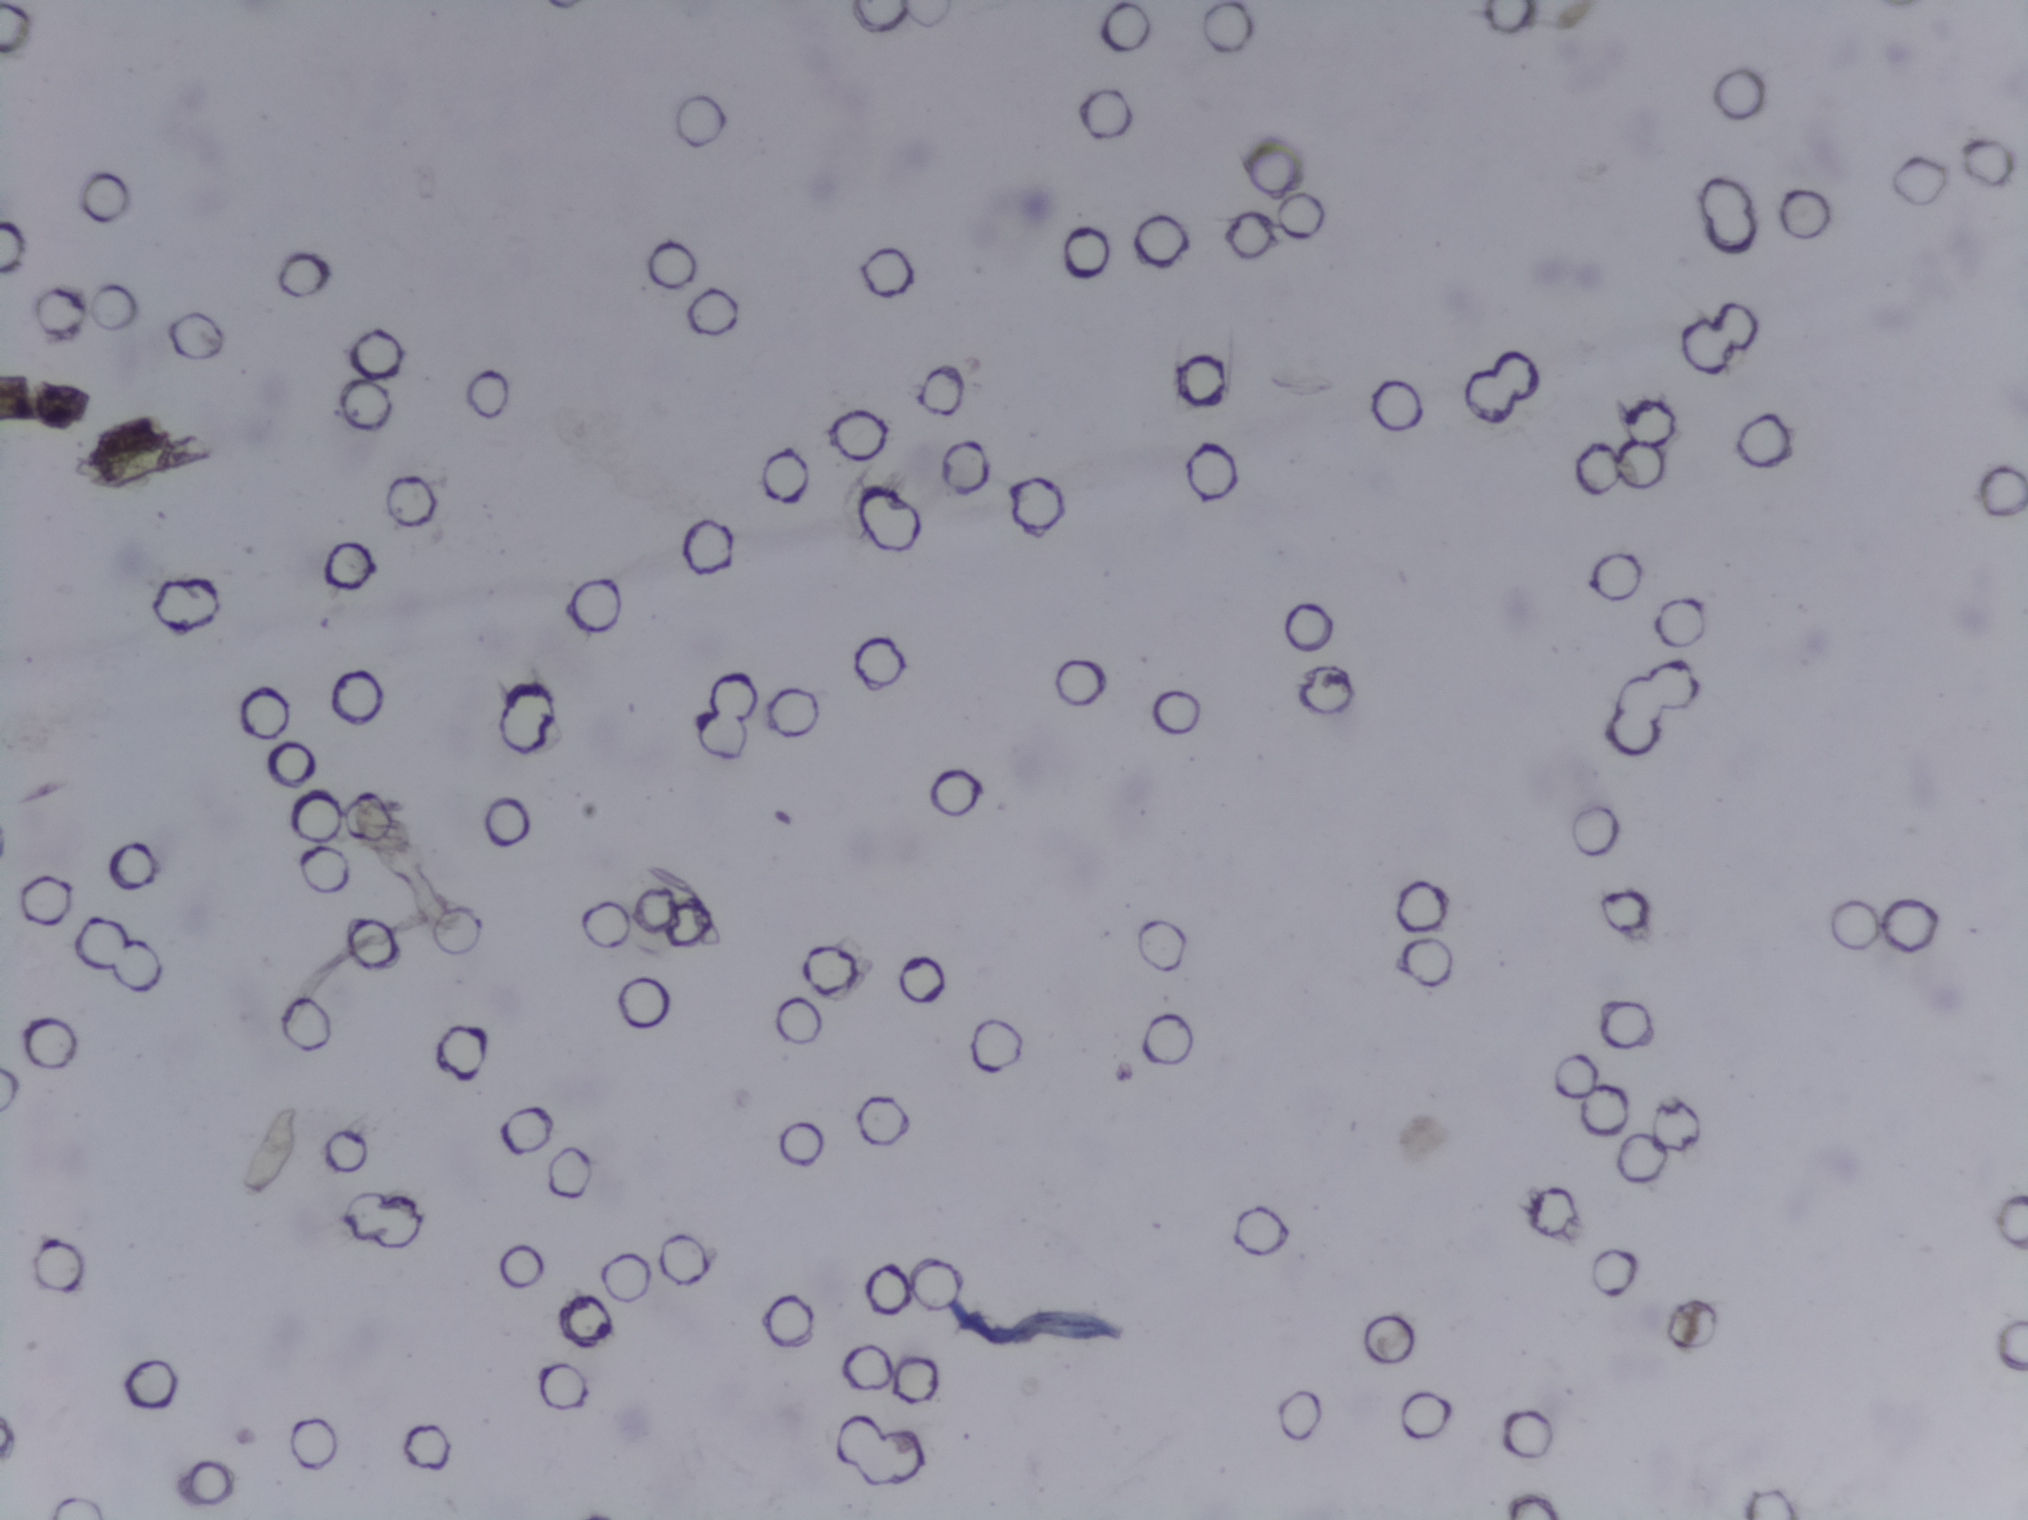
Microscope photograph (4× objective) of a membrane that a urine sample was filtered through.
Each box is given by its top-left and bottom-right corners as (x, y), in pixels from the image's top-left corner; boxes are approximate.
No area of this image was outlined as a Schistosoma egg.